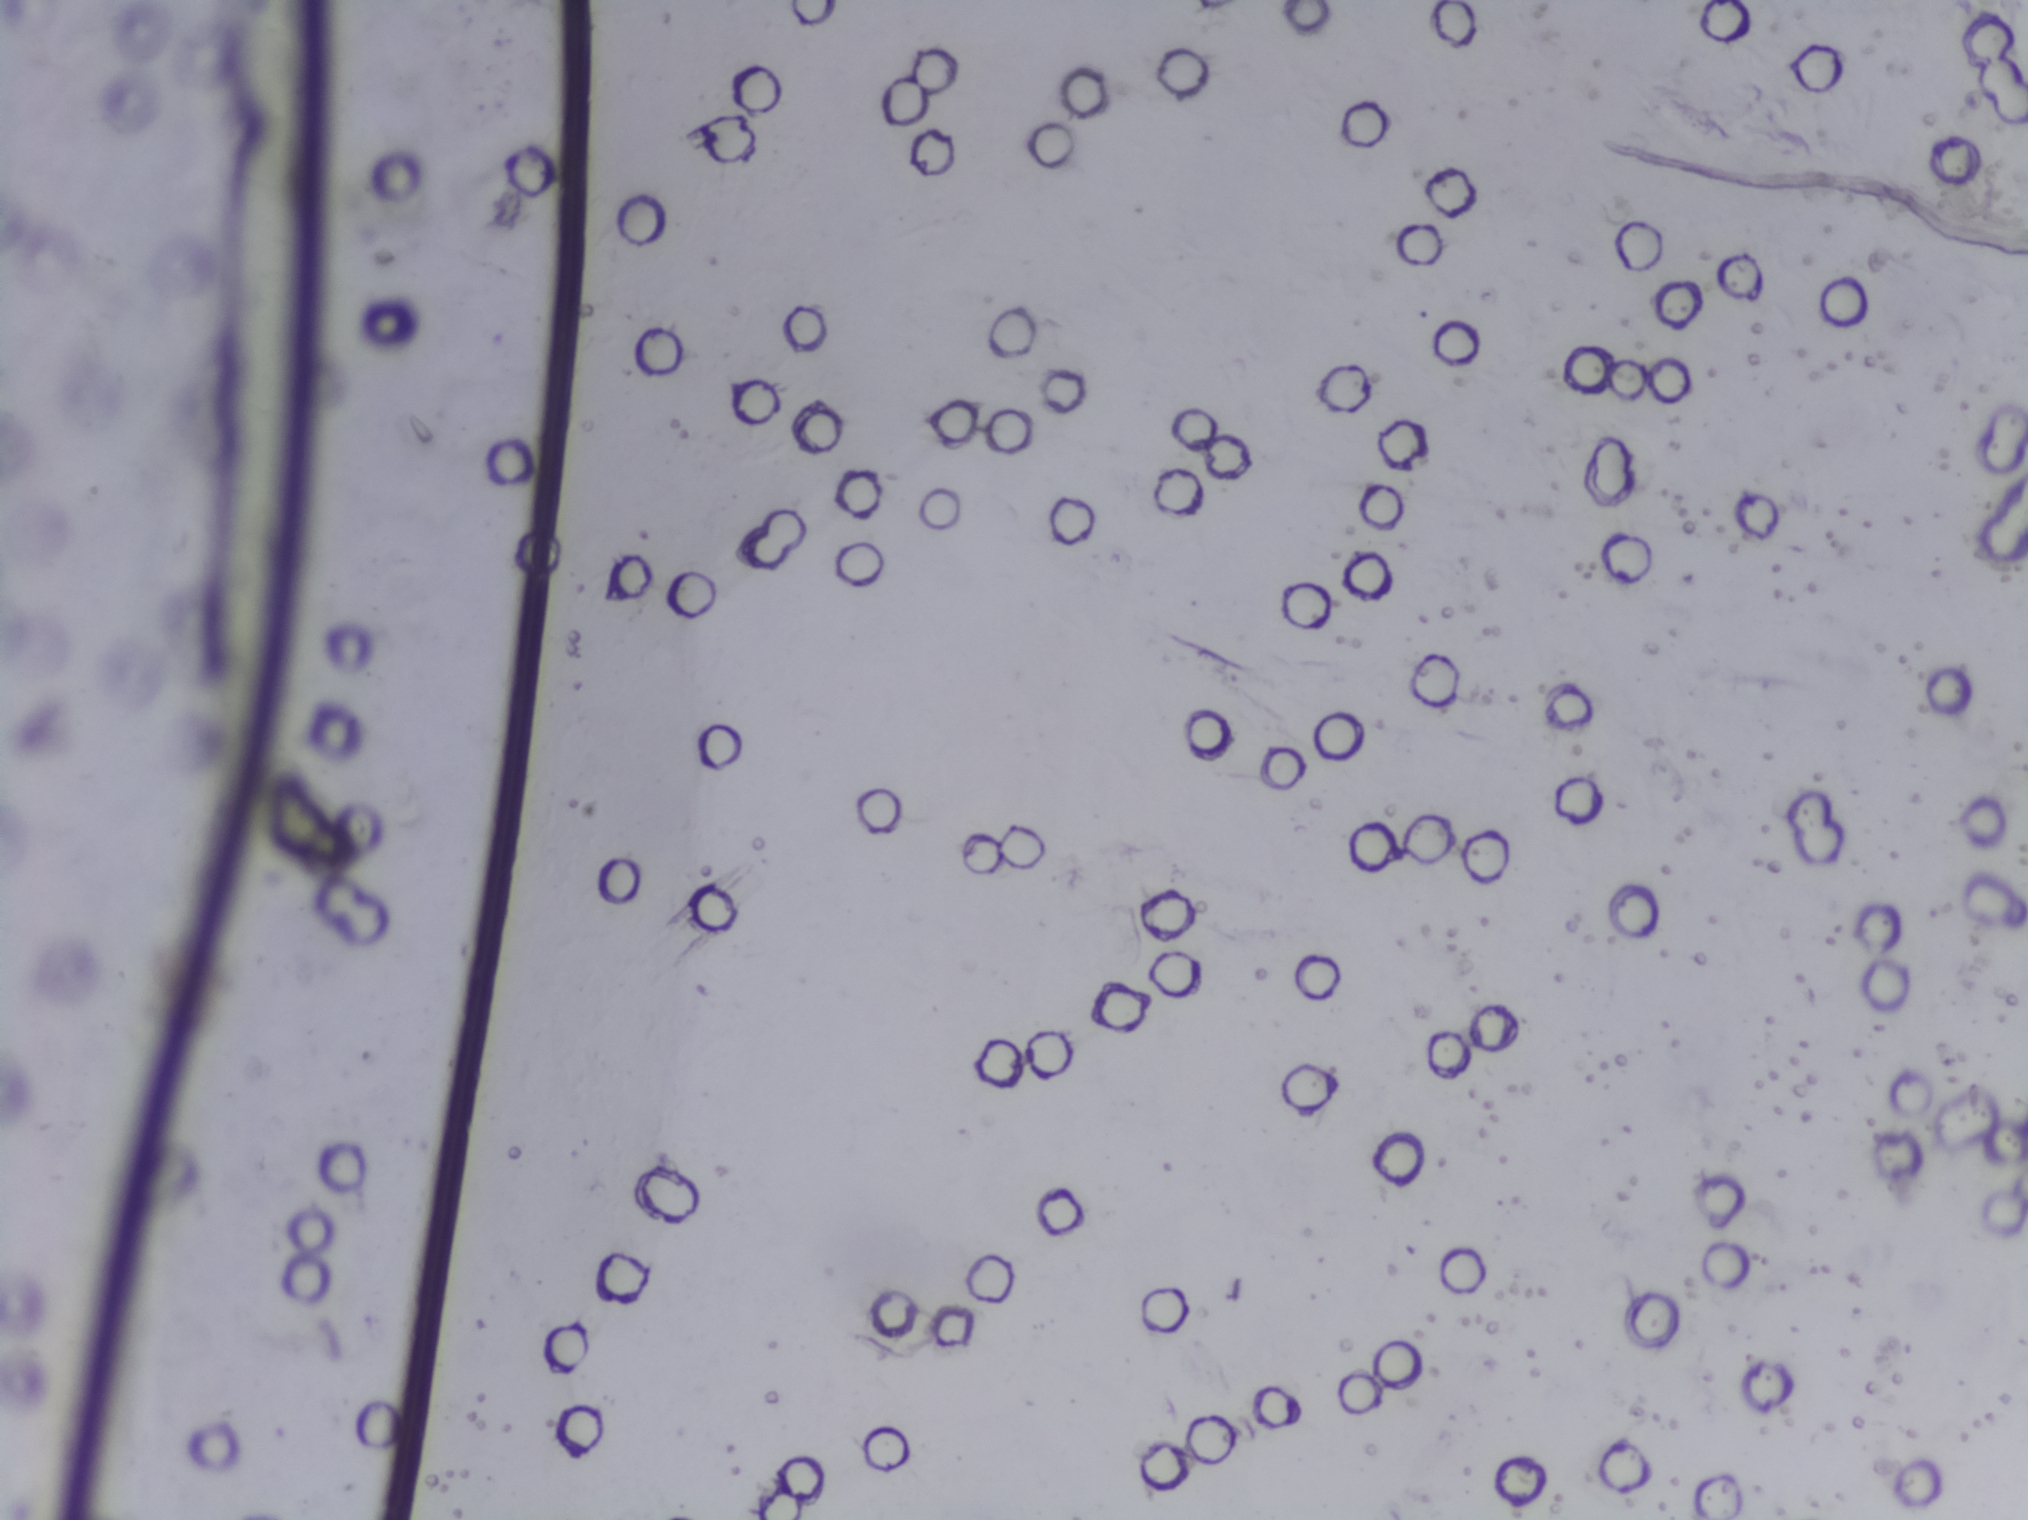
Photomicrograph of a urine filtration membrane, 4× objective.
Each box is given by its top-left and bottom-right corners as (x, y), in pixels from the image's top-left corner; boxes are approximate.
No Schistosoma egg is outlined in this image's expert annotation.